Photograph from an automated digital microscope: urine filter membrane, 4× objective. The field of view is about 1.5 mm × 1.1 mm.
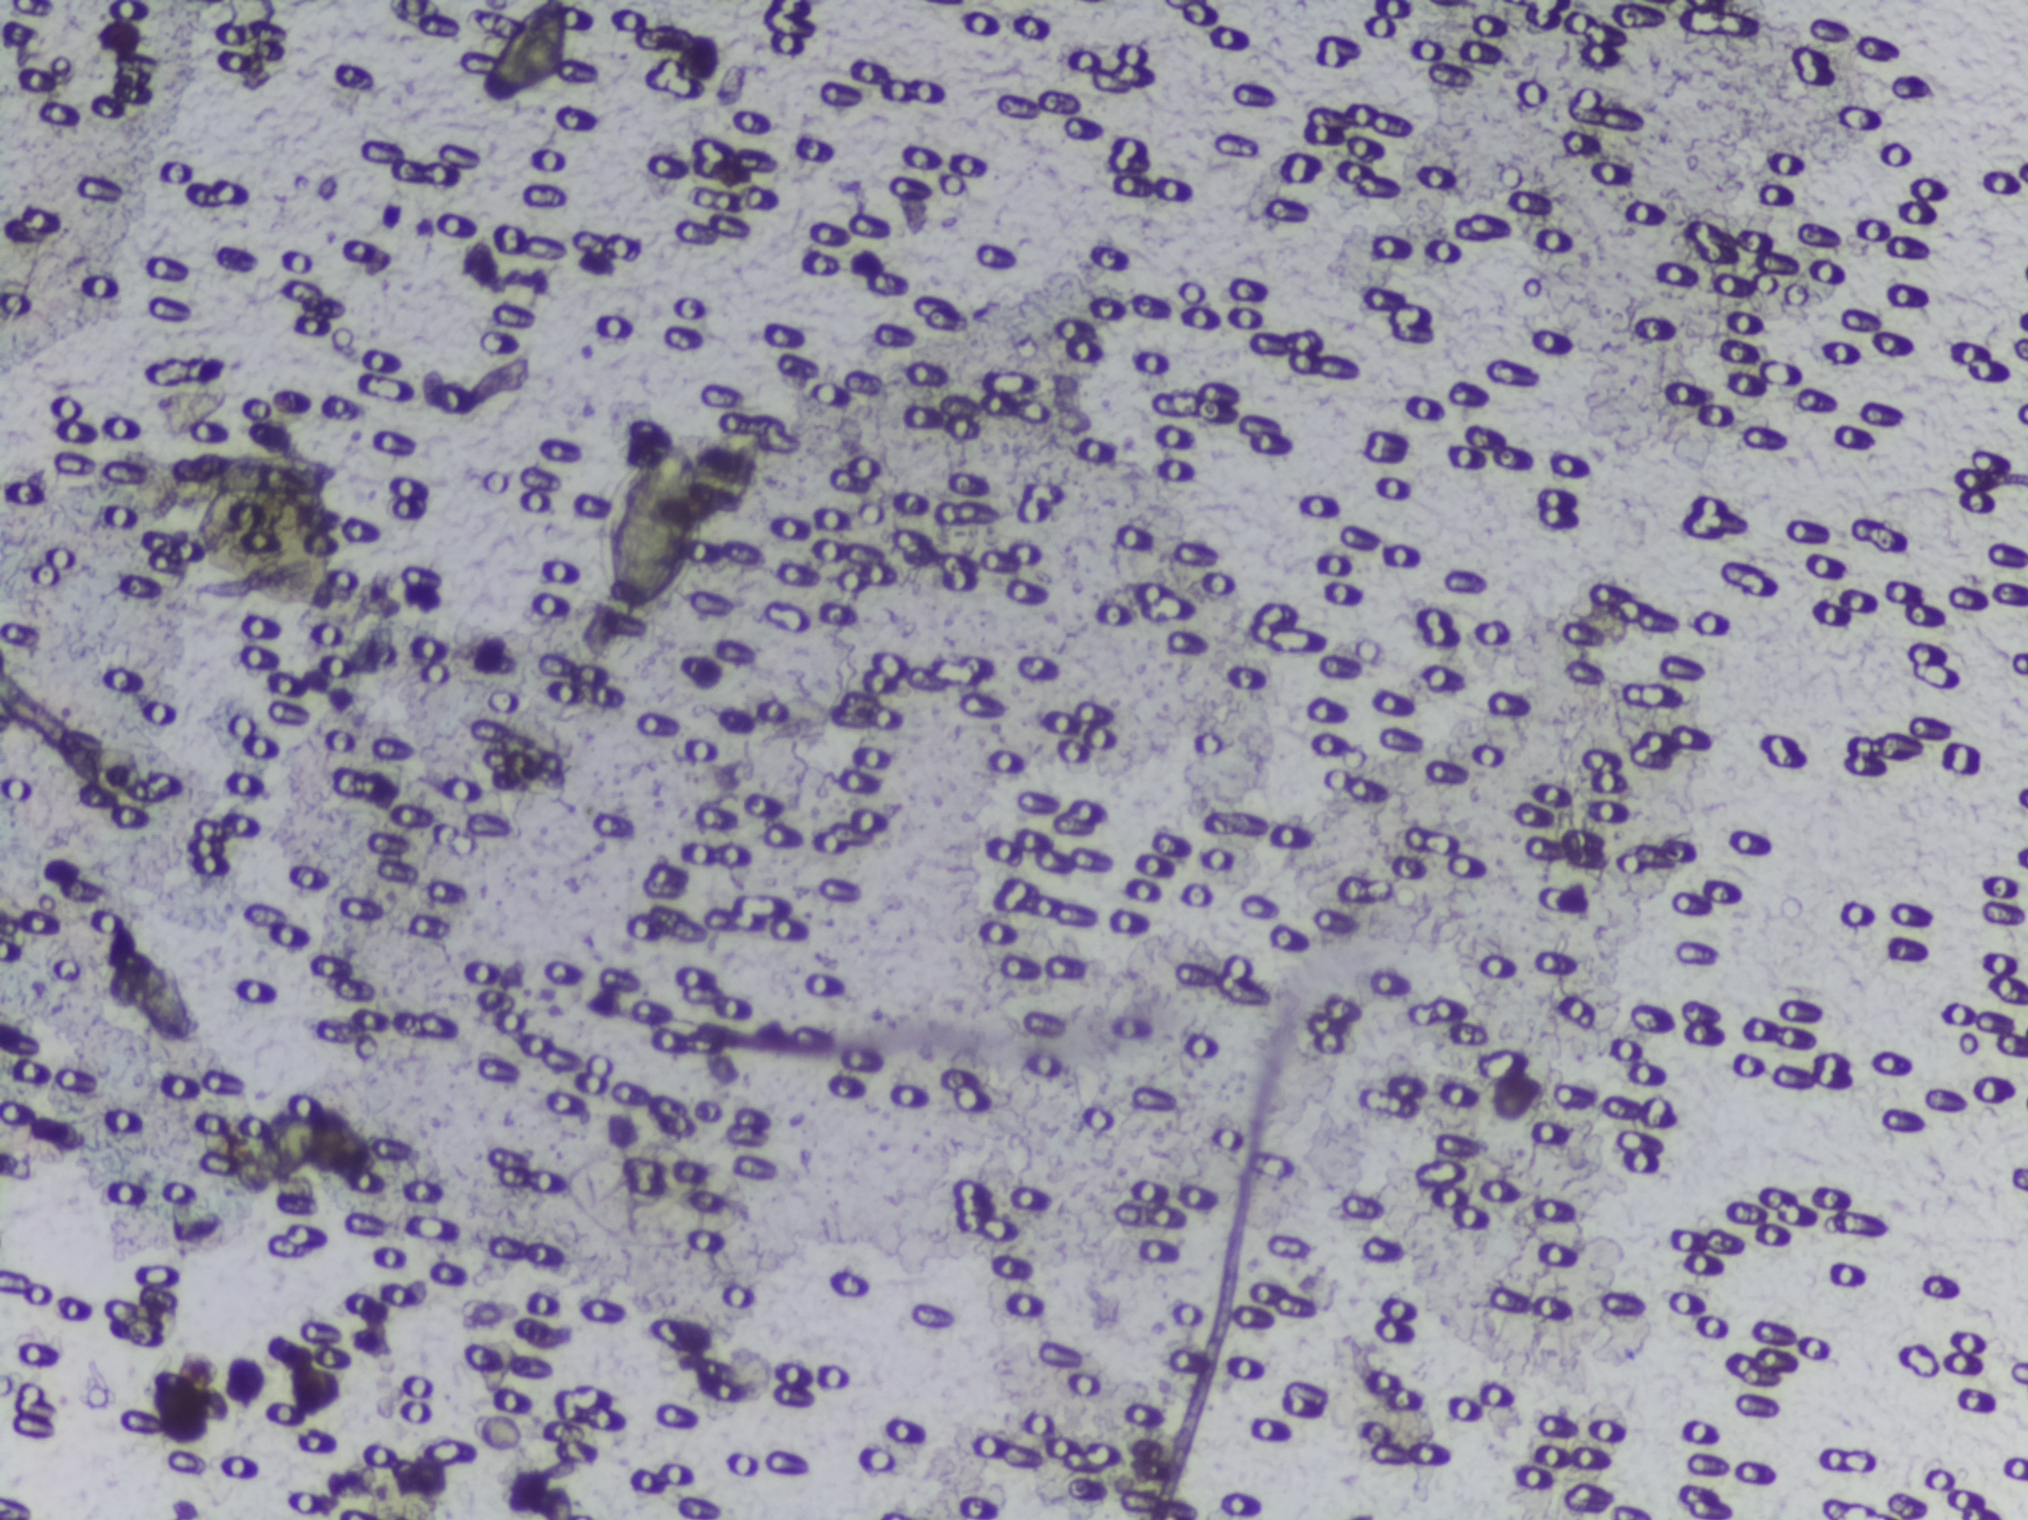
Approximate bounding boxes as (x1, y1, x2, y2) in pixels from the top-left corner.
Outlined Schistosoma egg areas:
1. (591, 427, 728, 630)
A single outlined area may contain several eggs.